Urine filtration membrane under a 4× objective, photographed by an automated digital microscope.
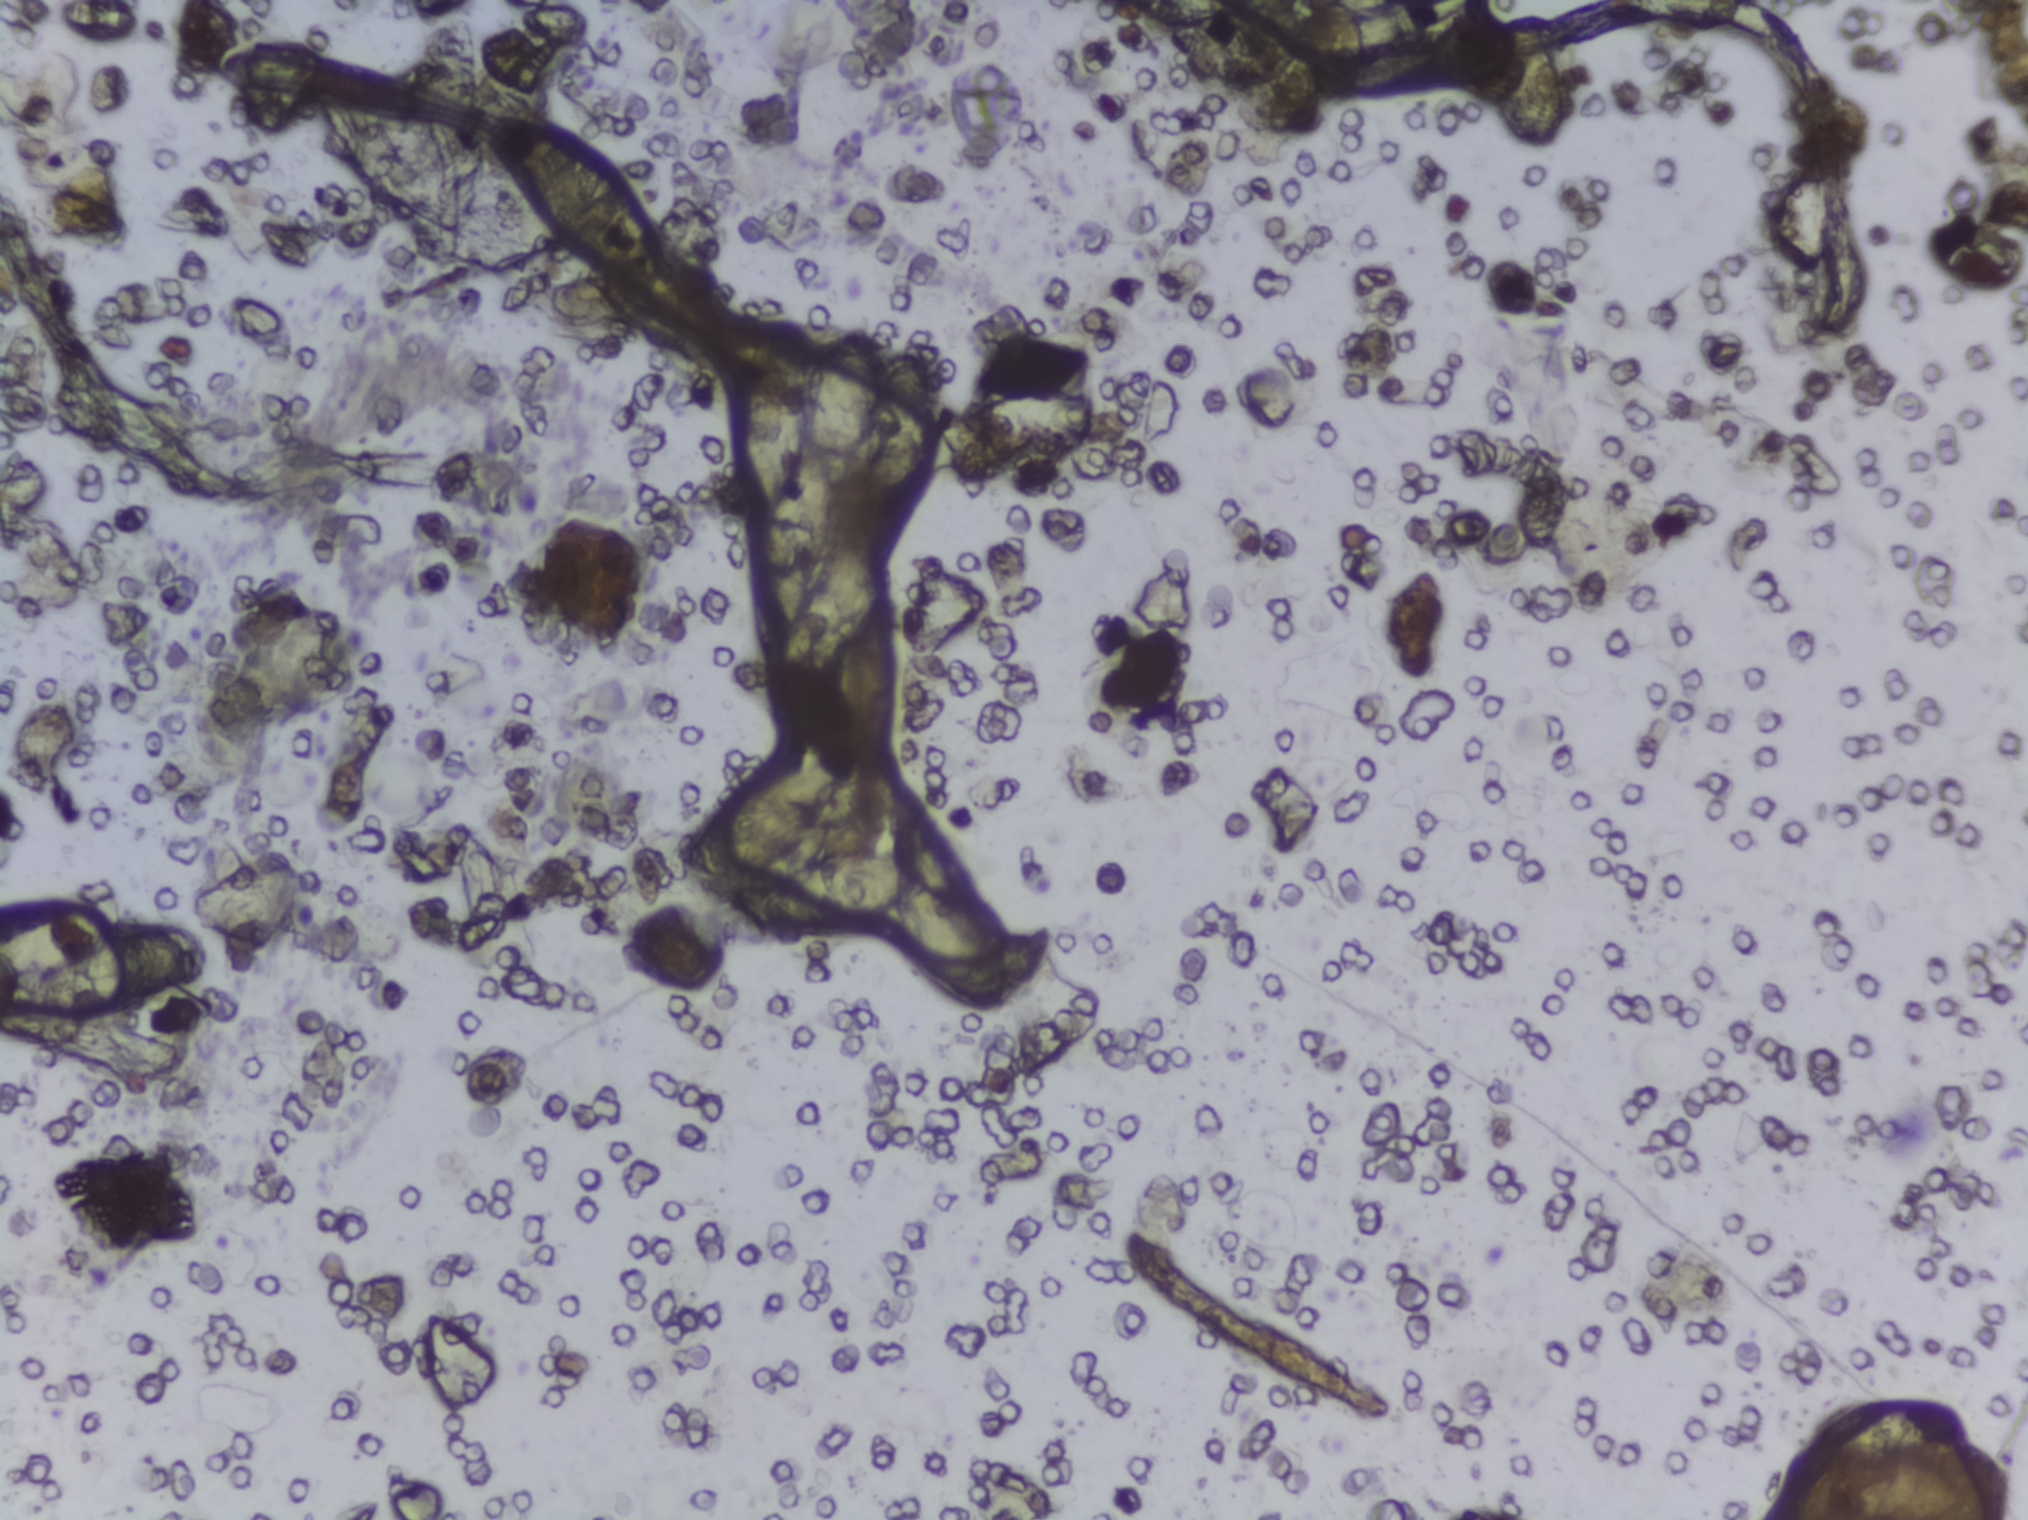
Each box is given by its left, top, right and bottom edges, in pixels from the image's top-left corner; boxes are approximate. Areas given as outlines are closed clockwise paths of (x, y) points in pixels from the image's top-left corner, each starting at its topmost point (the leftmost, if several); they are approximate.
The expert annotation outlines Schistosoma eggs in six areas, left to right: box (left=0, top=902, right=190, bottom=1013) (reaching the left edge of the frame); box (left=681, top=798, right=815, bottom=874); outline (790, 319), (809, 322), (819, 351), (843, 330), (856, 329), (879, 378), (891, 357), (916, 353), (939, 406), (938, 428), (1004, 397), (1064, 392), (1090, 400), (1096, 429), (1079, 452), (1021, 473), (983, 471), (937, 431), (925, 481), (912, 500), (892, 510), (869, 487), (865, 446), (849, 479), (836, 486), (836, 522), (812, 588), (788, 624), (770, 619), (753, 572), (766, 504), (757, 498), (743, 459), (742, 376), (757, 336); outline (867, 853), (908, 860), (918, 882), (958, 895), (989, 918), (1008, 959), (1004, 998), (995, 1014), (955, 1003), (896, 919), (856, 933), (813, 935), (760, 912), (767, 891), (794, 871), (821, 857); box (left=1496, top=21, right=1565, bottom=153); box (left=1812, top=1397, right=1965, bottom=1472). A single outlined area may contain several eggs.